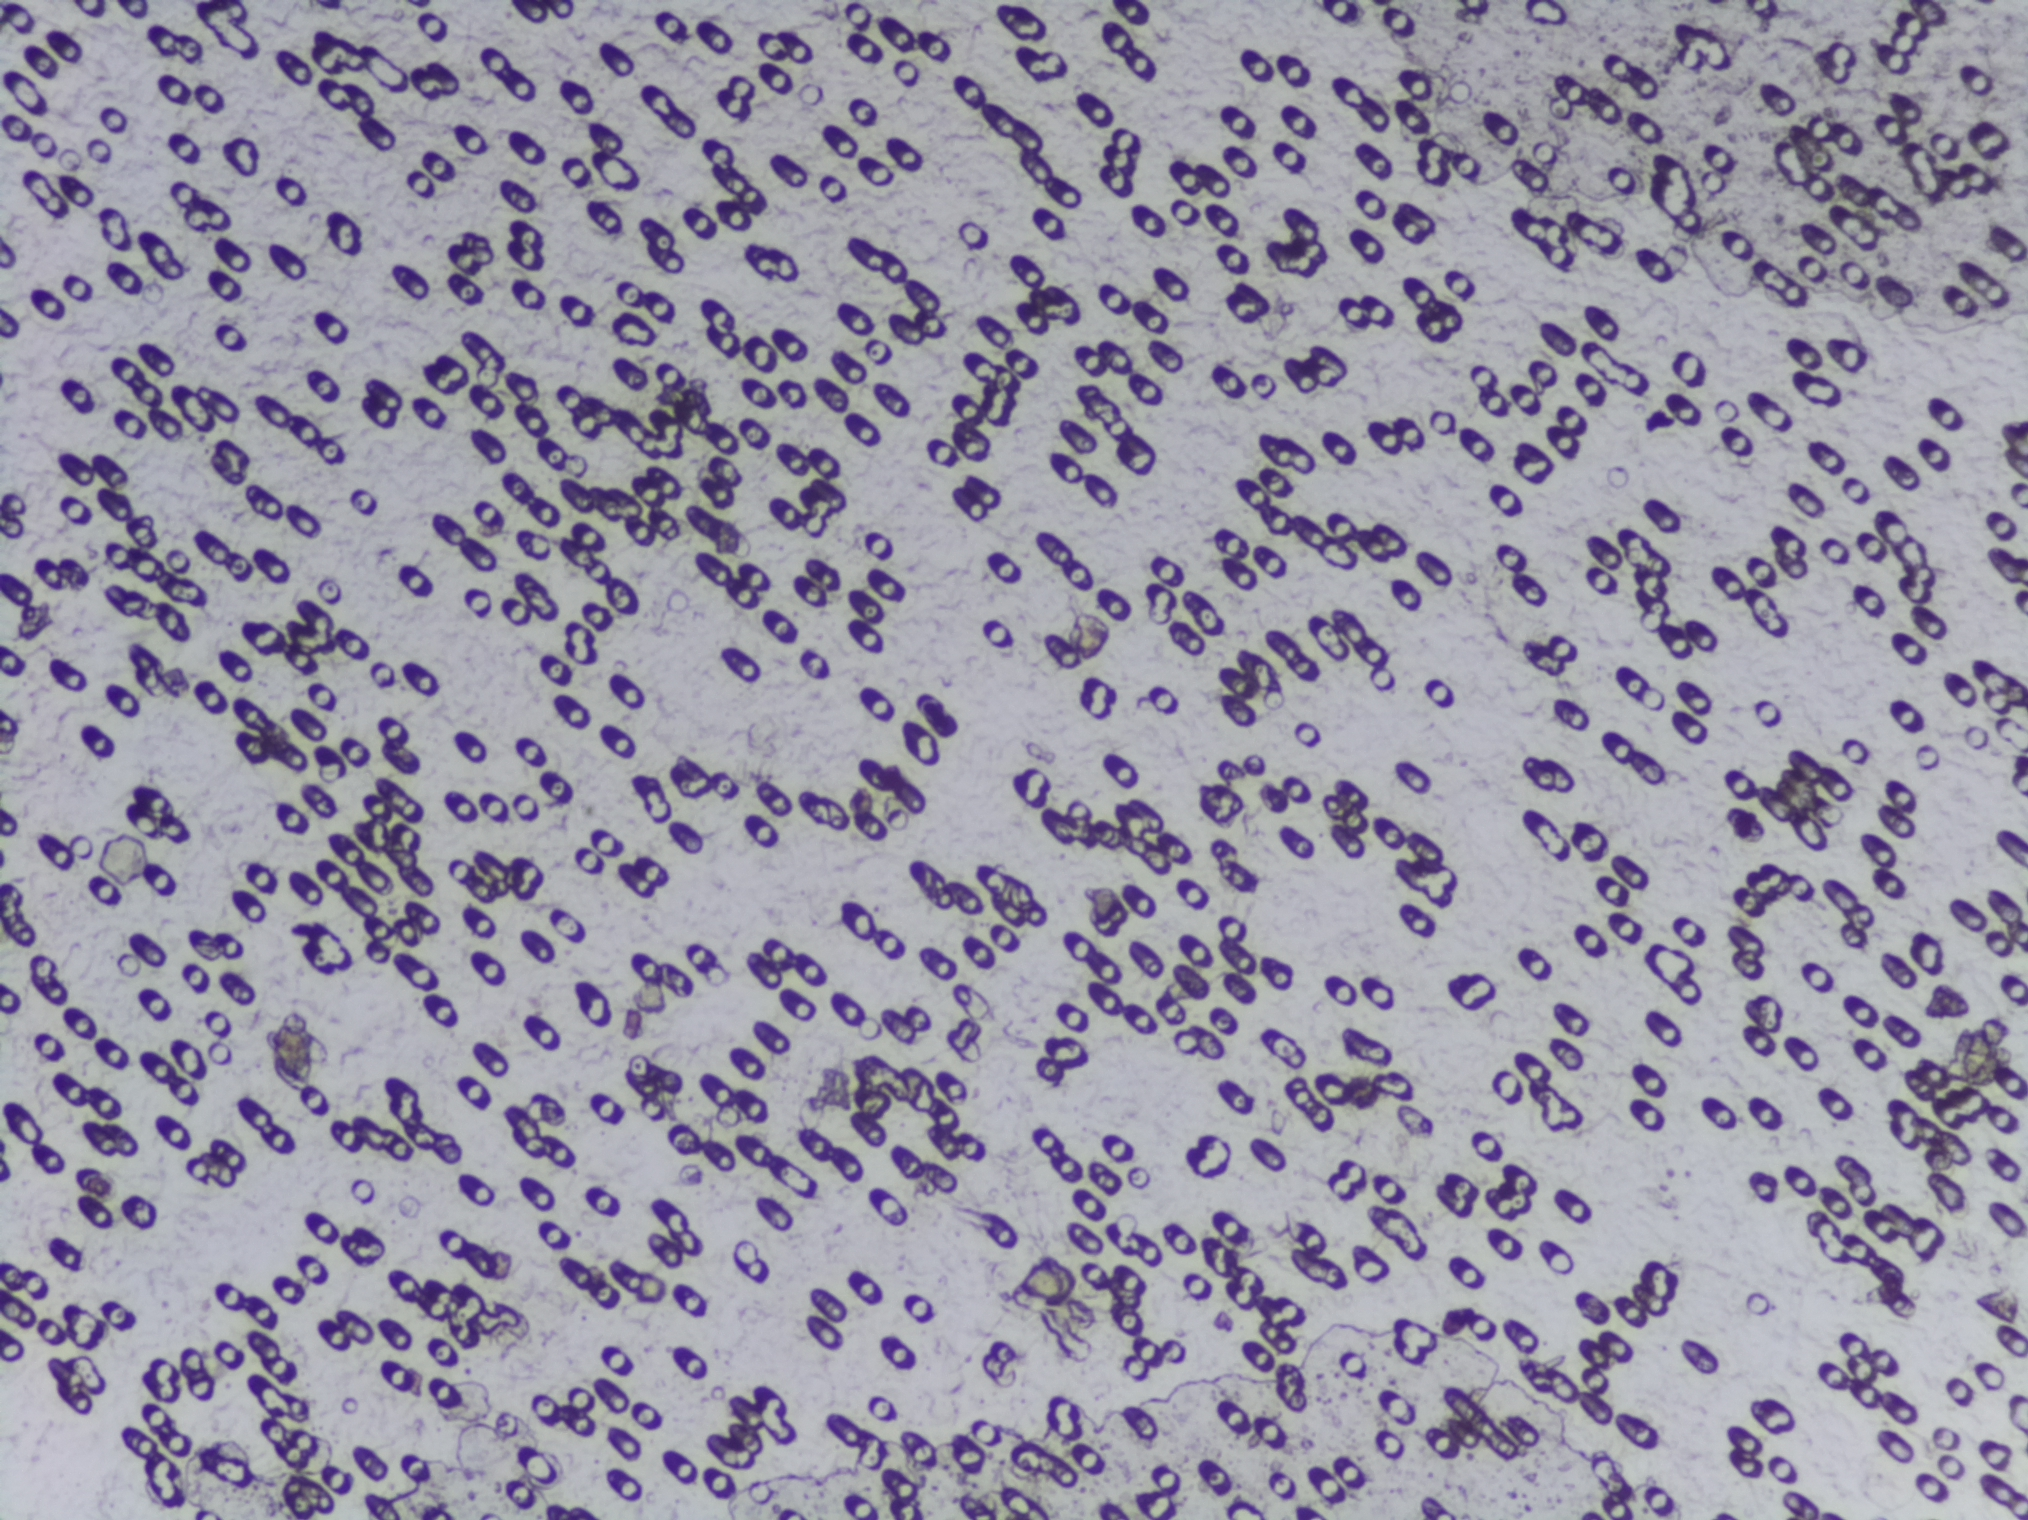
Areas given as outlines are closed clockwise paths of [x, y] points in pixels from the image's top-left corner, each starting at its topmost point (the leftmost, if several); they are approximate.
Schistosoma eggs: none outlined.
Microscope photograph (4× objective) of a membrane that a urine sample was filtered through.